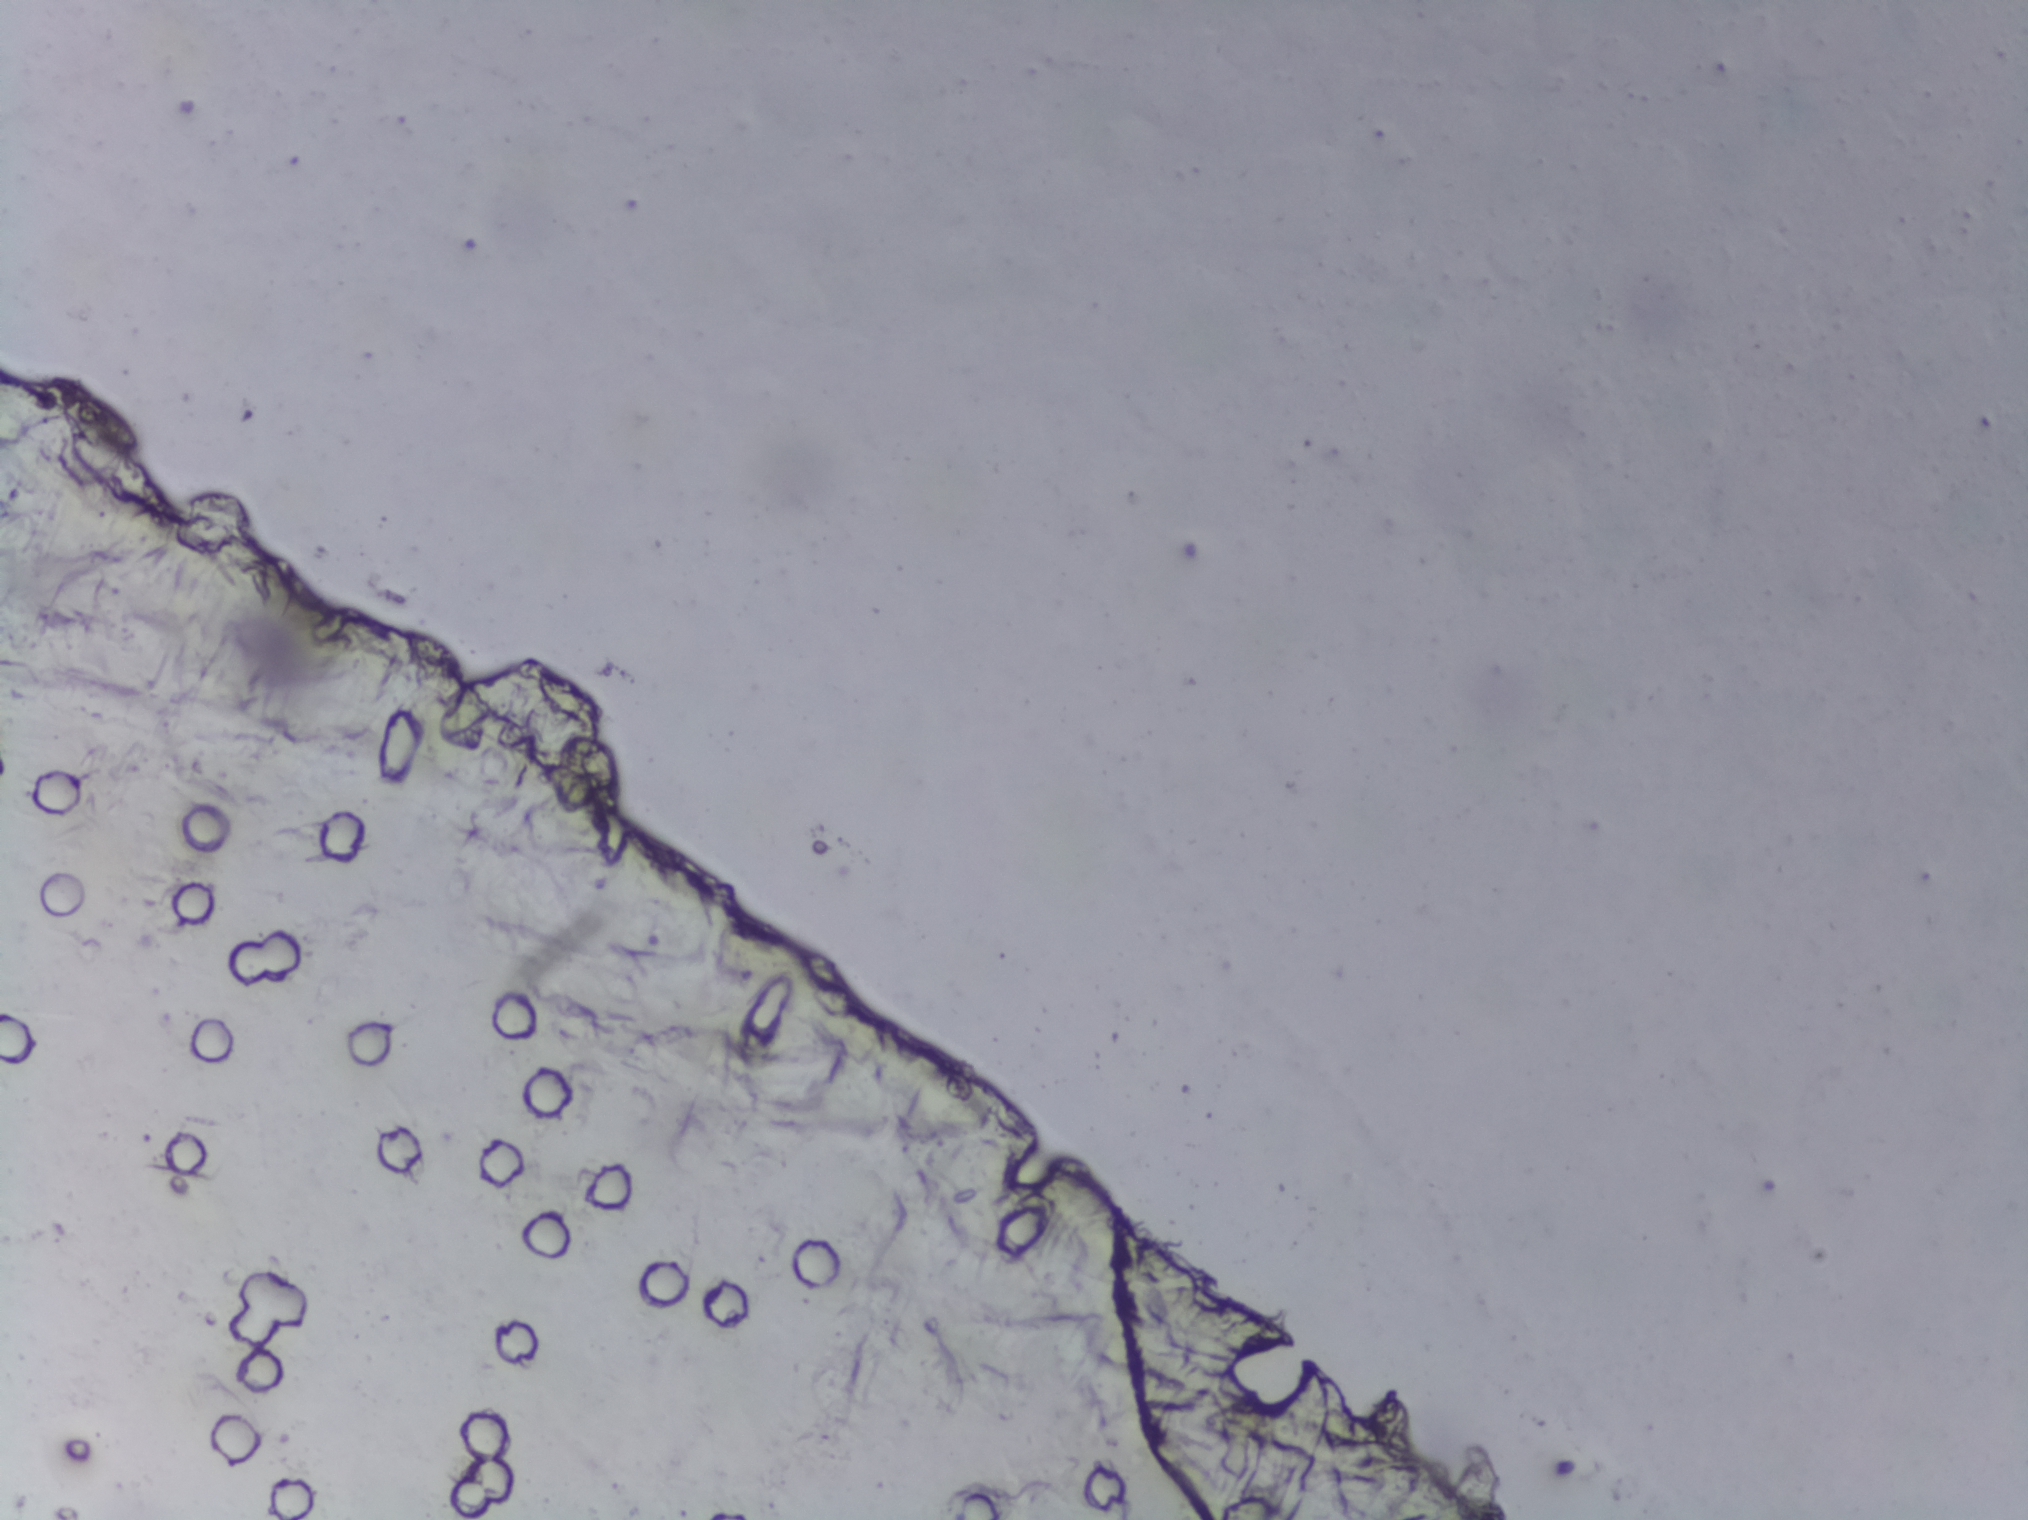
Photomicrograph of a urine filtration membrane, 4× objective. The field of view is about 1.5 mm × 1.1 mm.
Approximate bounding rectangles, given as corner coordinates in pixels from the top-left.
No Schistosoma egg is outlined in this image's expert annotation.